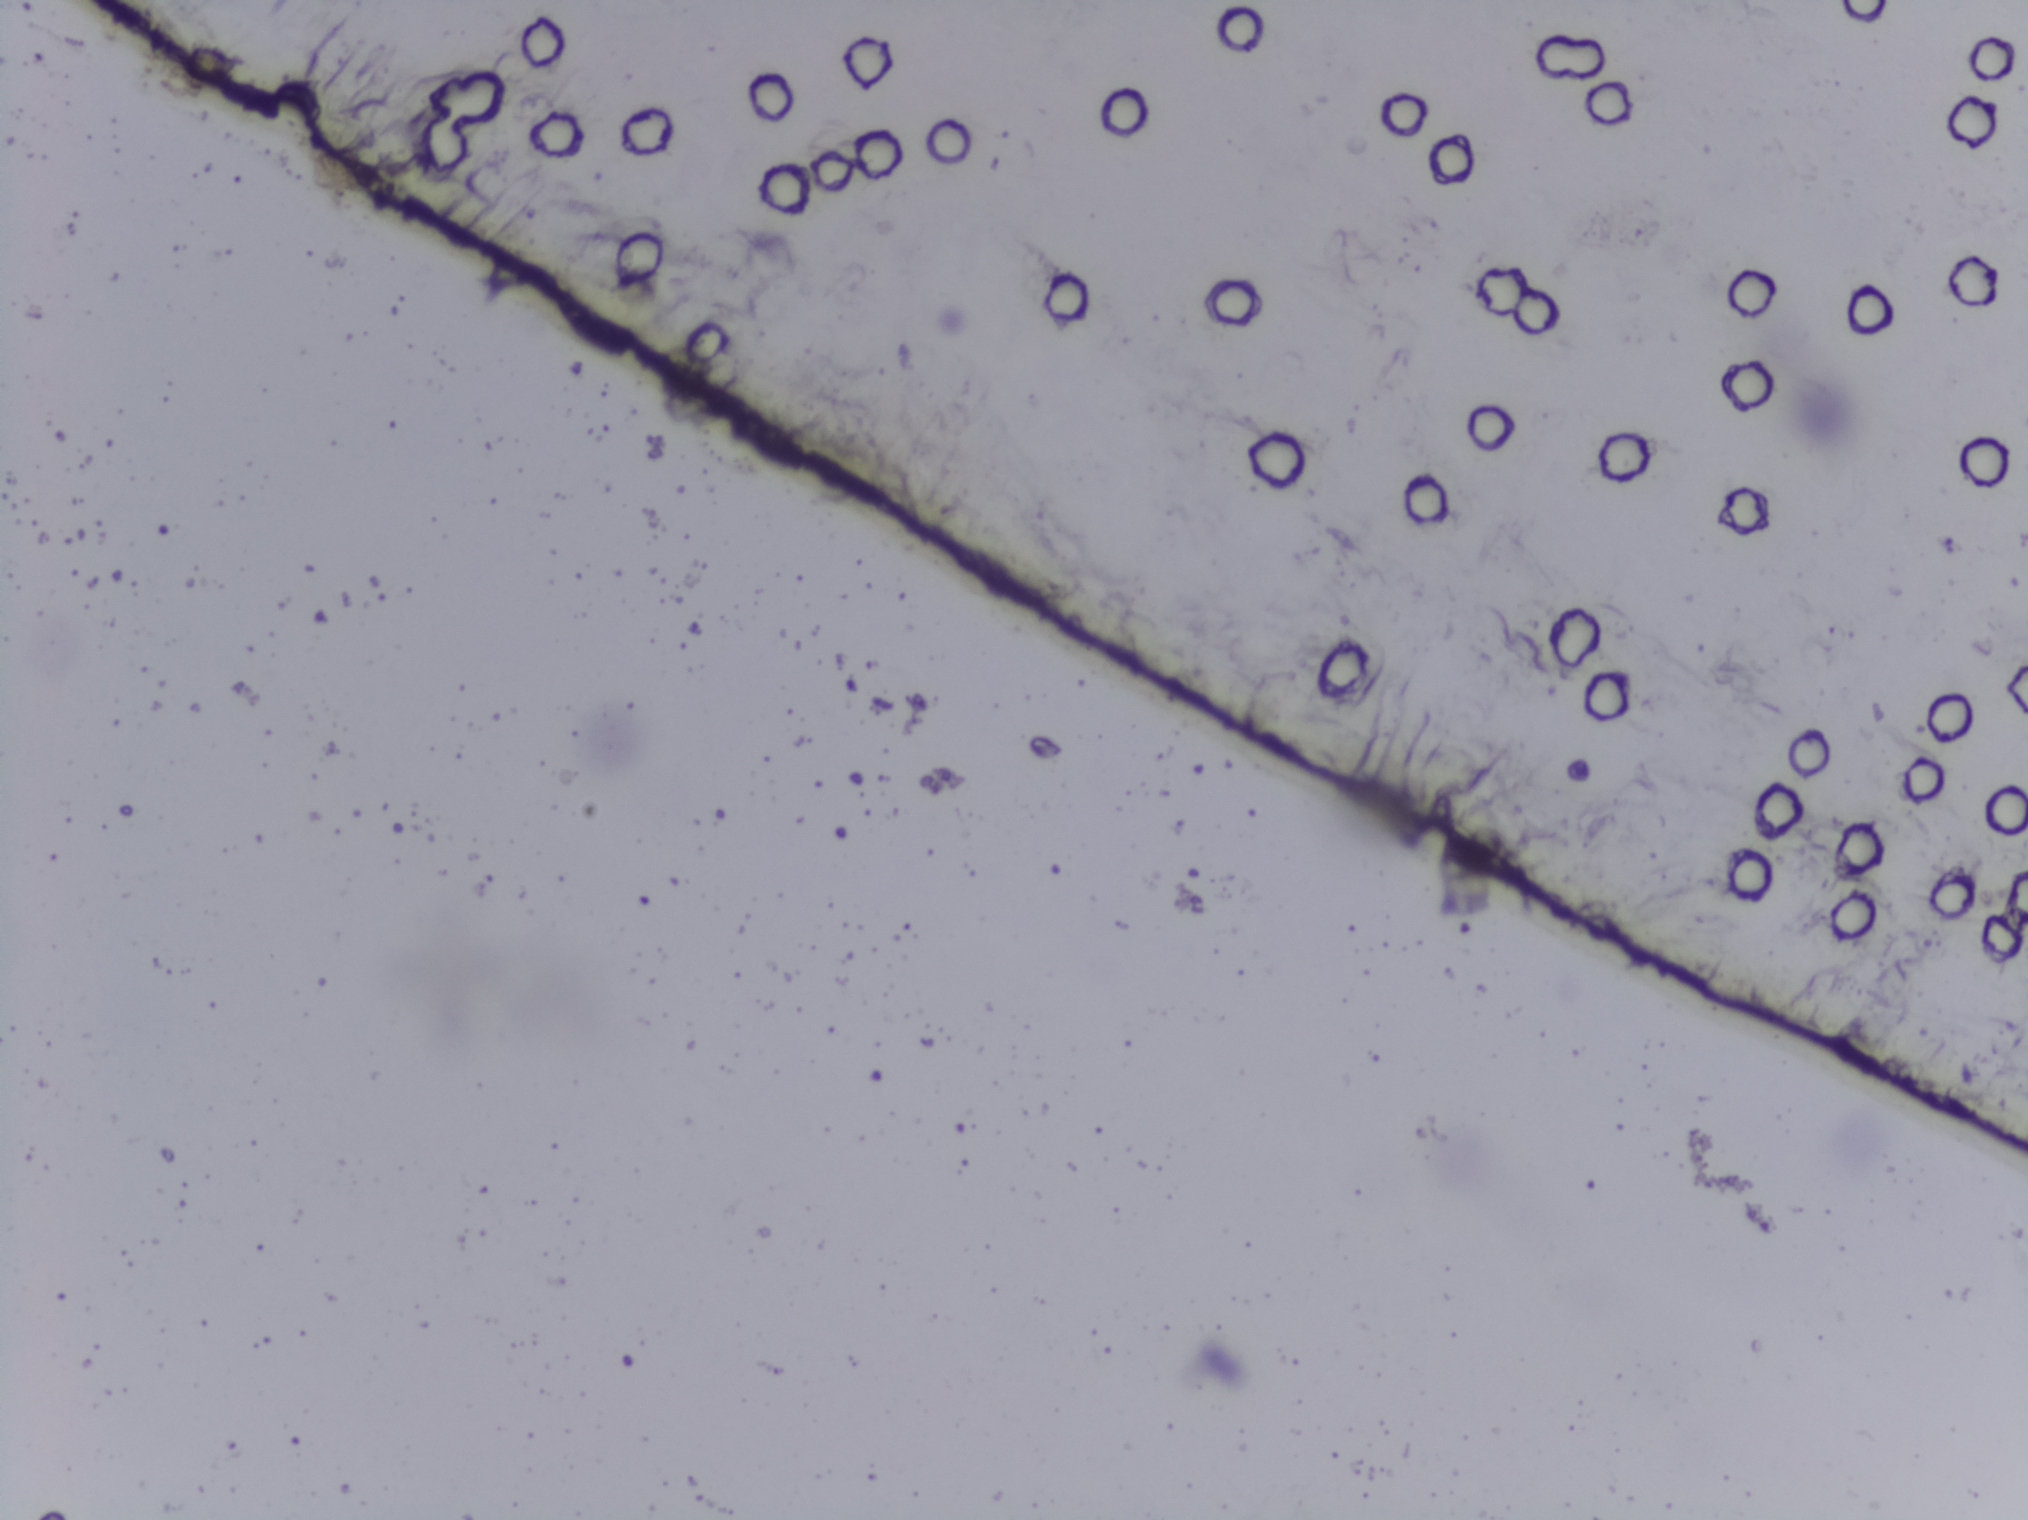
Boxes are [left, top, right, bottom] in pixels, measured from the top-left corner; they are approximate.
No area of this image was outlined as a Schistosoma egg.
Urine filter membrane photographed through a 4× microscope objective. The image covers about 1.5 × 1.1 mm of the membrane.